One field of view of a urine filter membrane, 4× objective, 2028 × 1520 pixels. The field of view is about 1.5 mm × 1.1 mm.
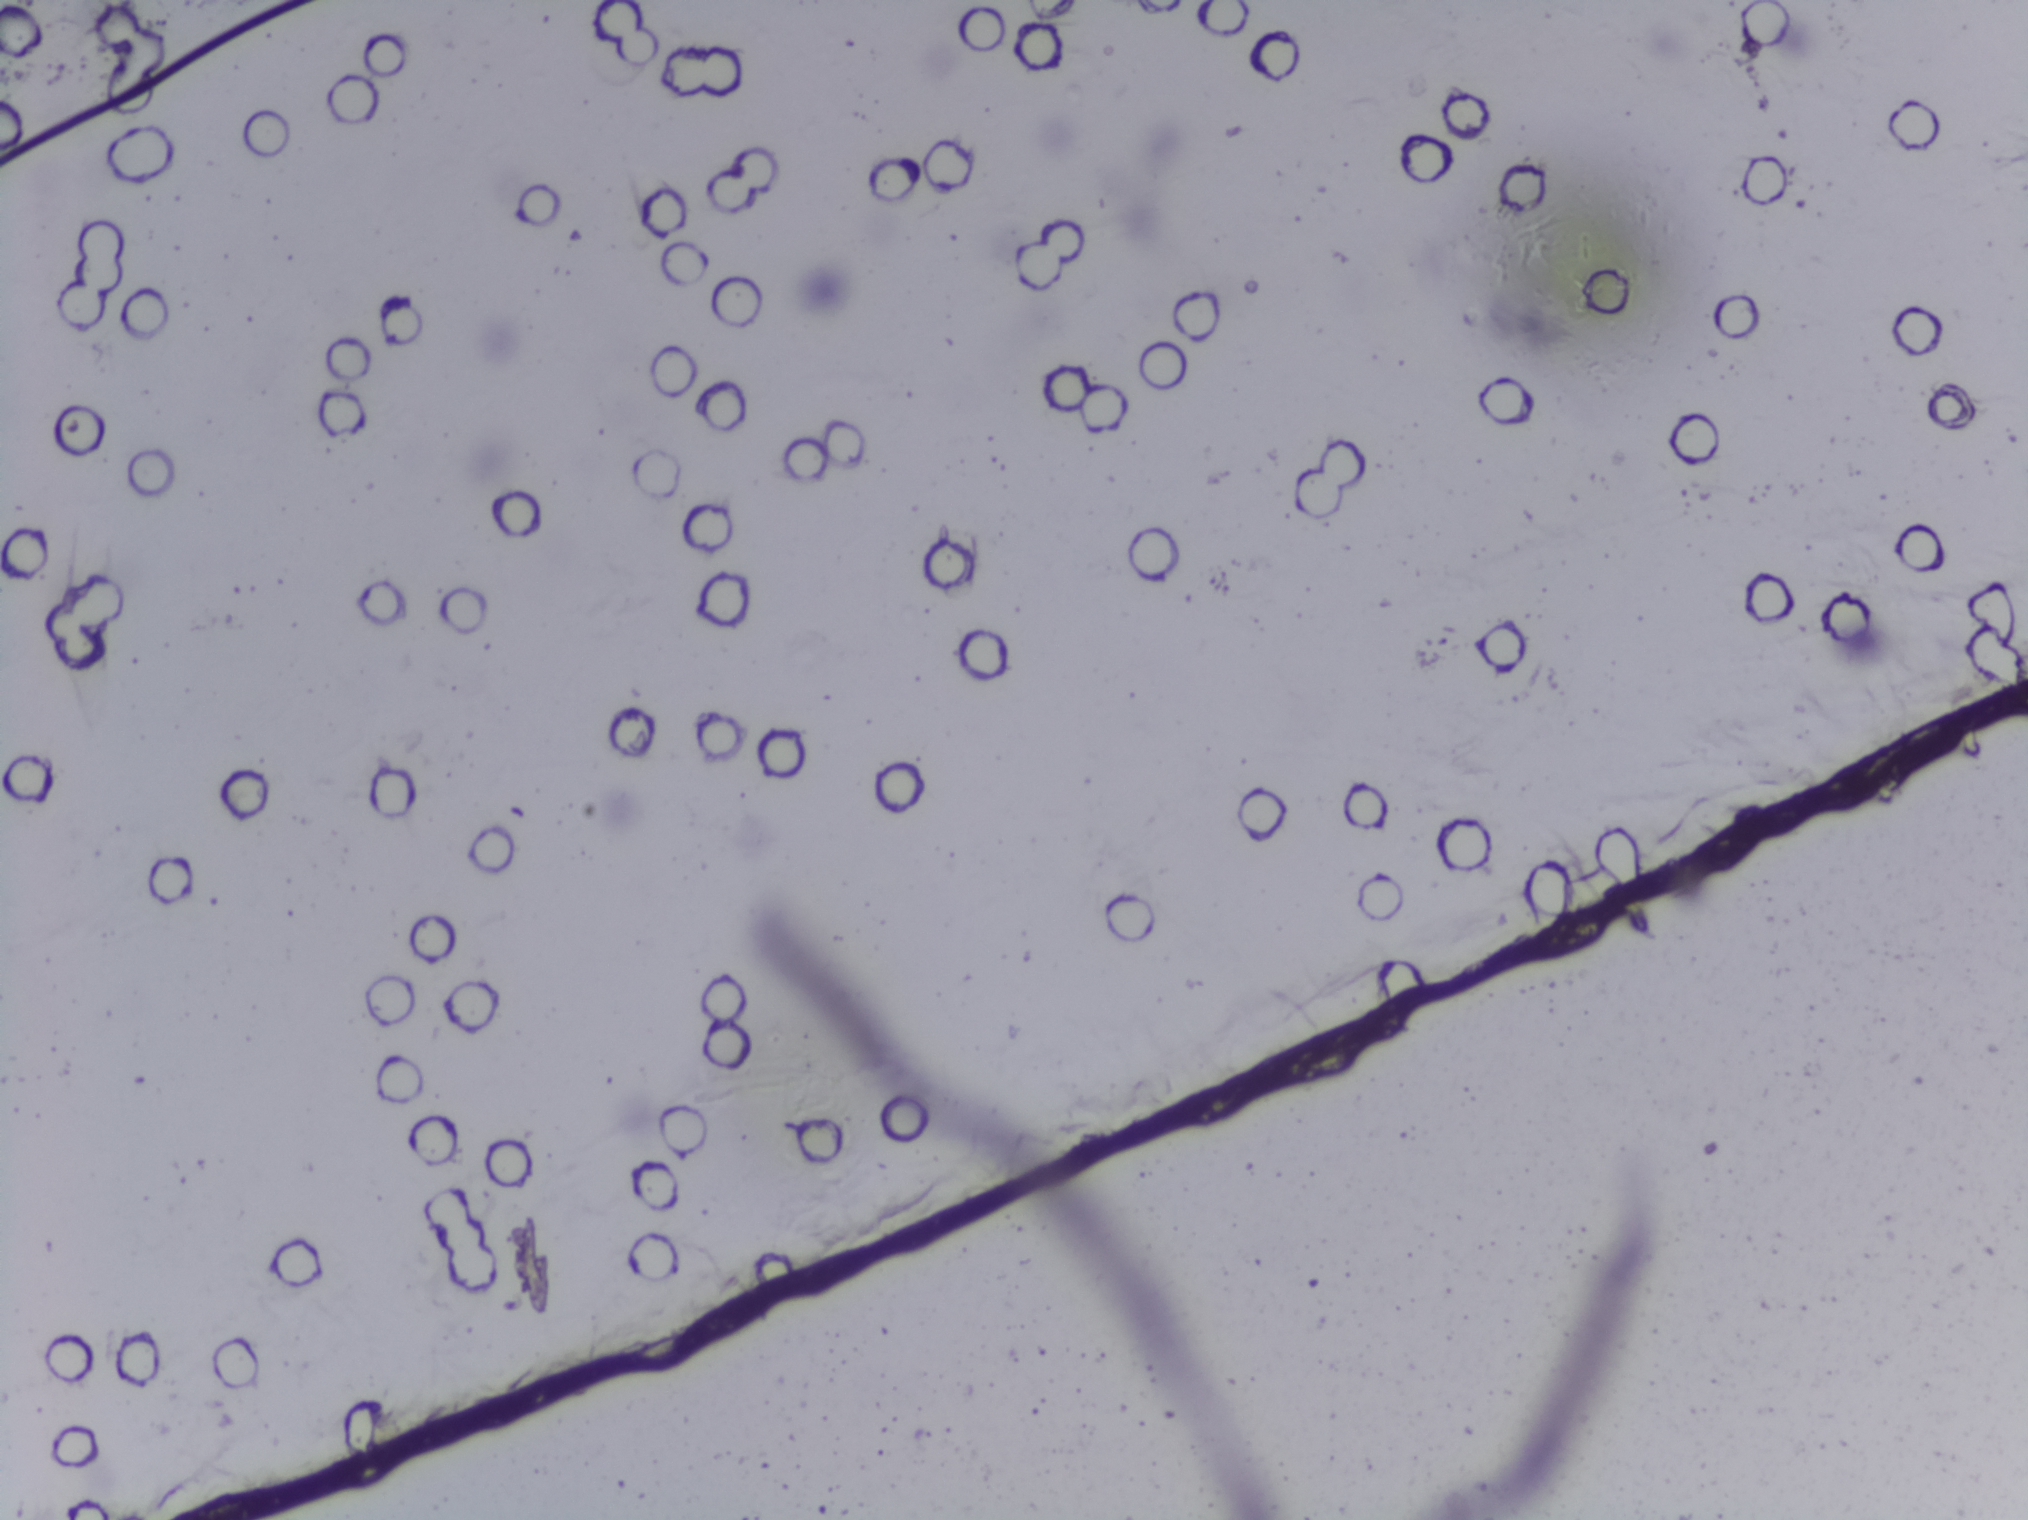
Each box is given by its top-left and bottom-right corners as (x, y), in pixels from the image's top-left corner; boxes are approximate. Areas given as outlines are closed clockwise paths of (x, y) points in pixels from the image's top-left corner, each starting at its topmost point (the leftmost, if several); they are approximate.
Schistosoma eggs: none outlined.